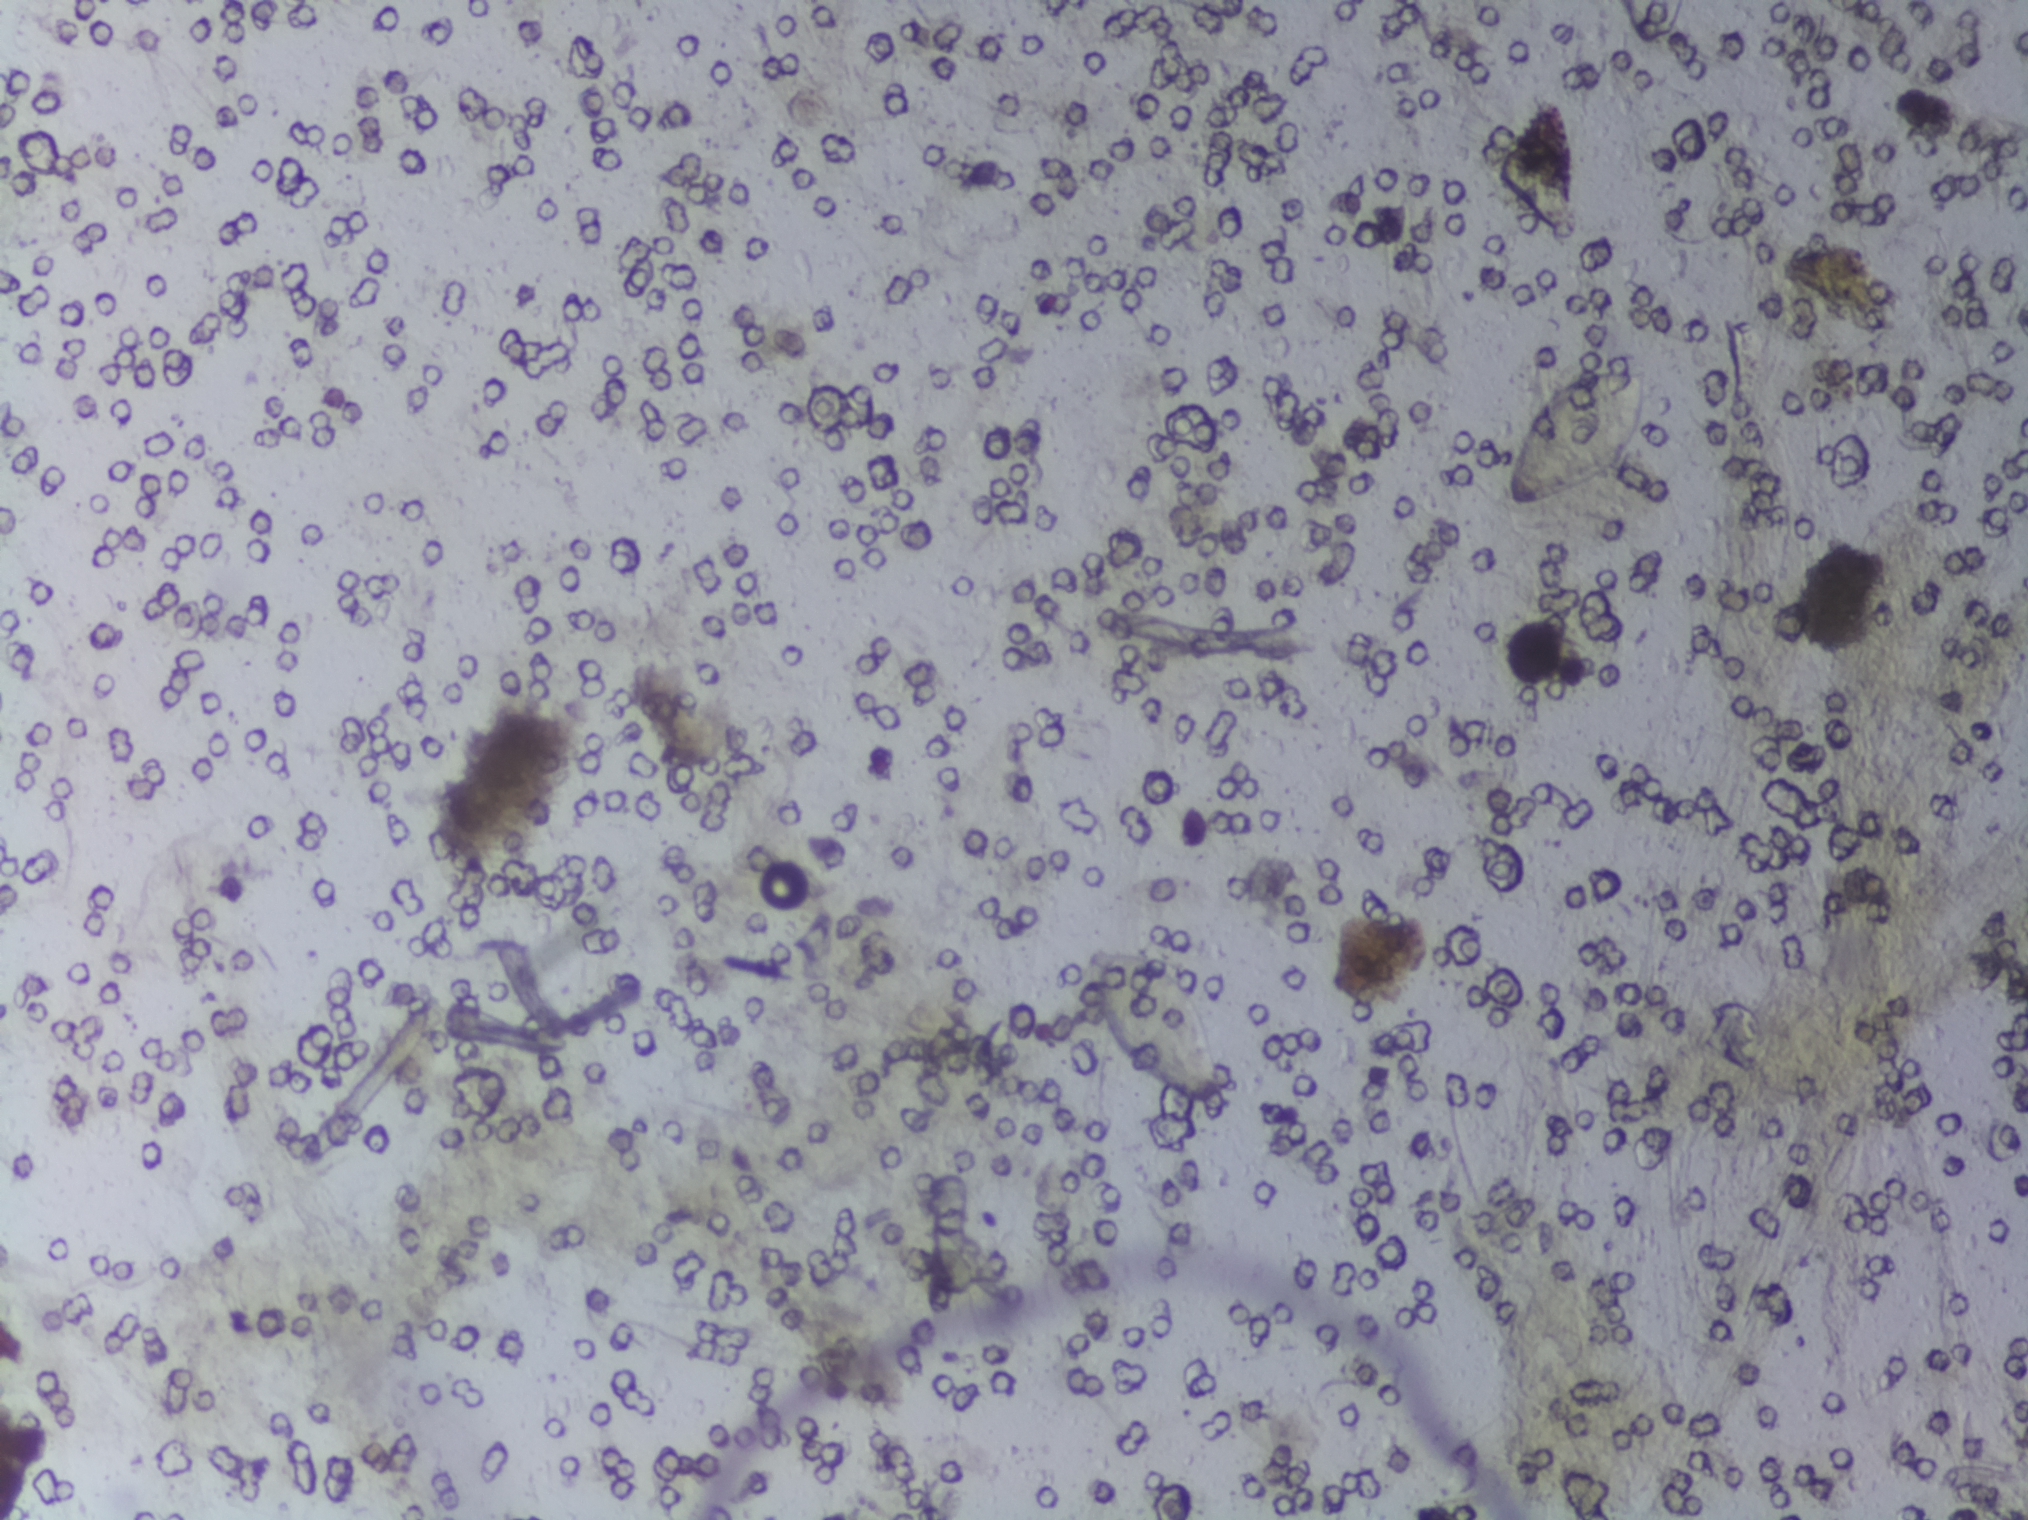
Urine filtration membrane under a 4× objective, photographed by an automated digital microscope.
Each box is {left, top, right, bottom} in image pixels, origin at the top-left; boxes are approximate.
The expert annotation outlines Schistosoma eggs at {1083, 944, 1227, 1113} and {1506, 366, 1648, 507}. The marked pixels themselves, not the boxes around them, cover about 1.0% of the image. A single outlined area may contain several eggs. A marked egg may occasionally be S. mansoni rather than S. haematobium.